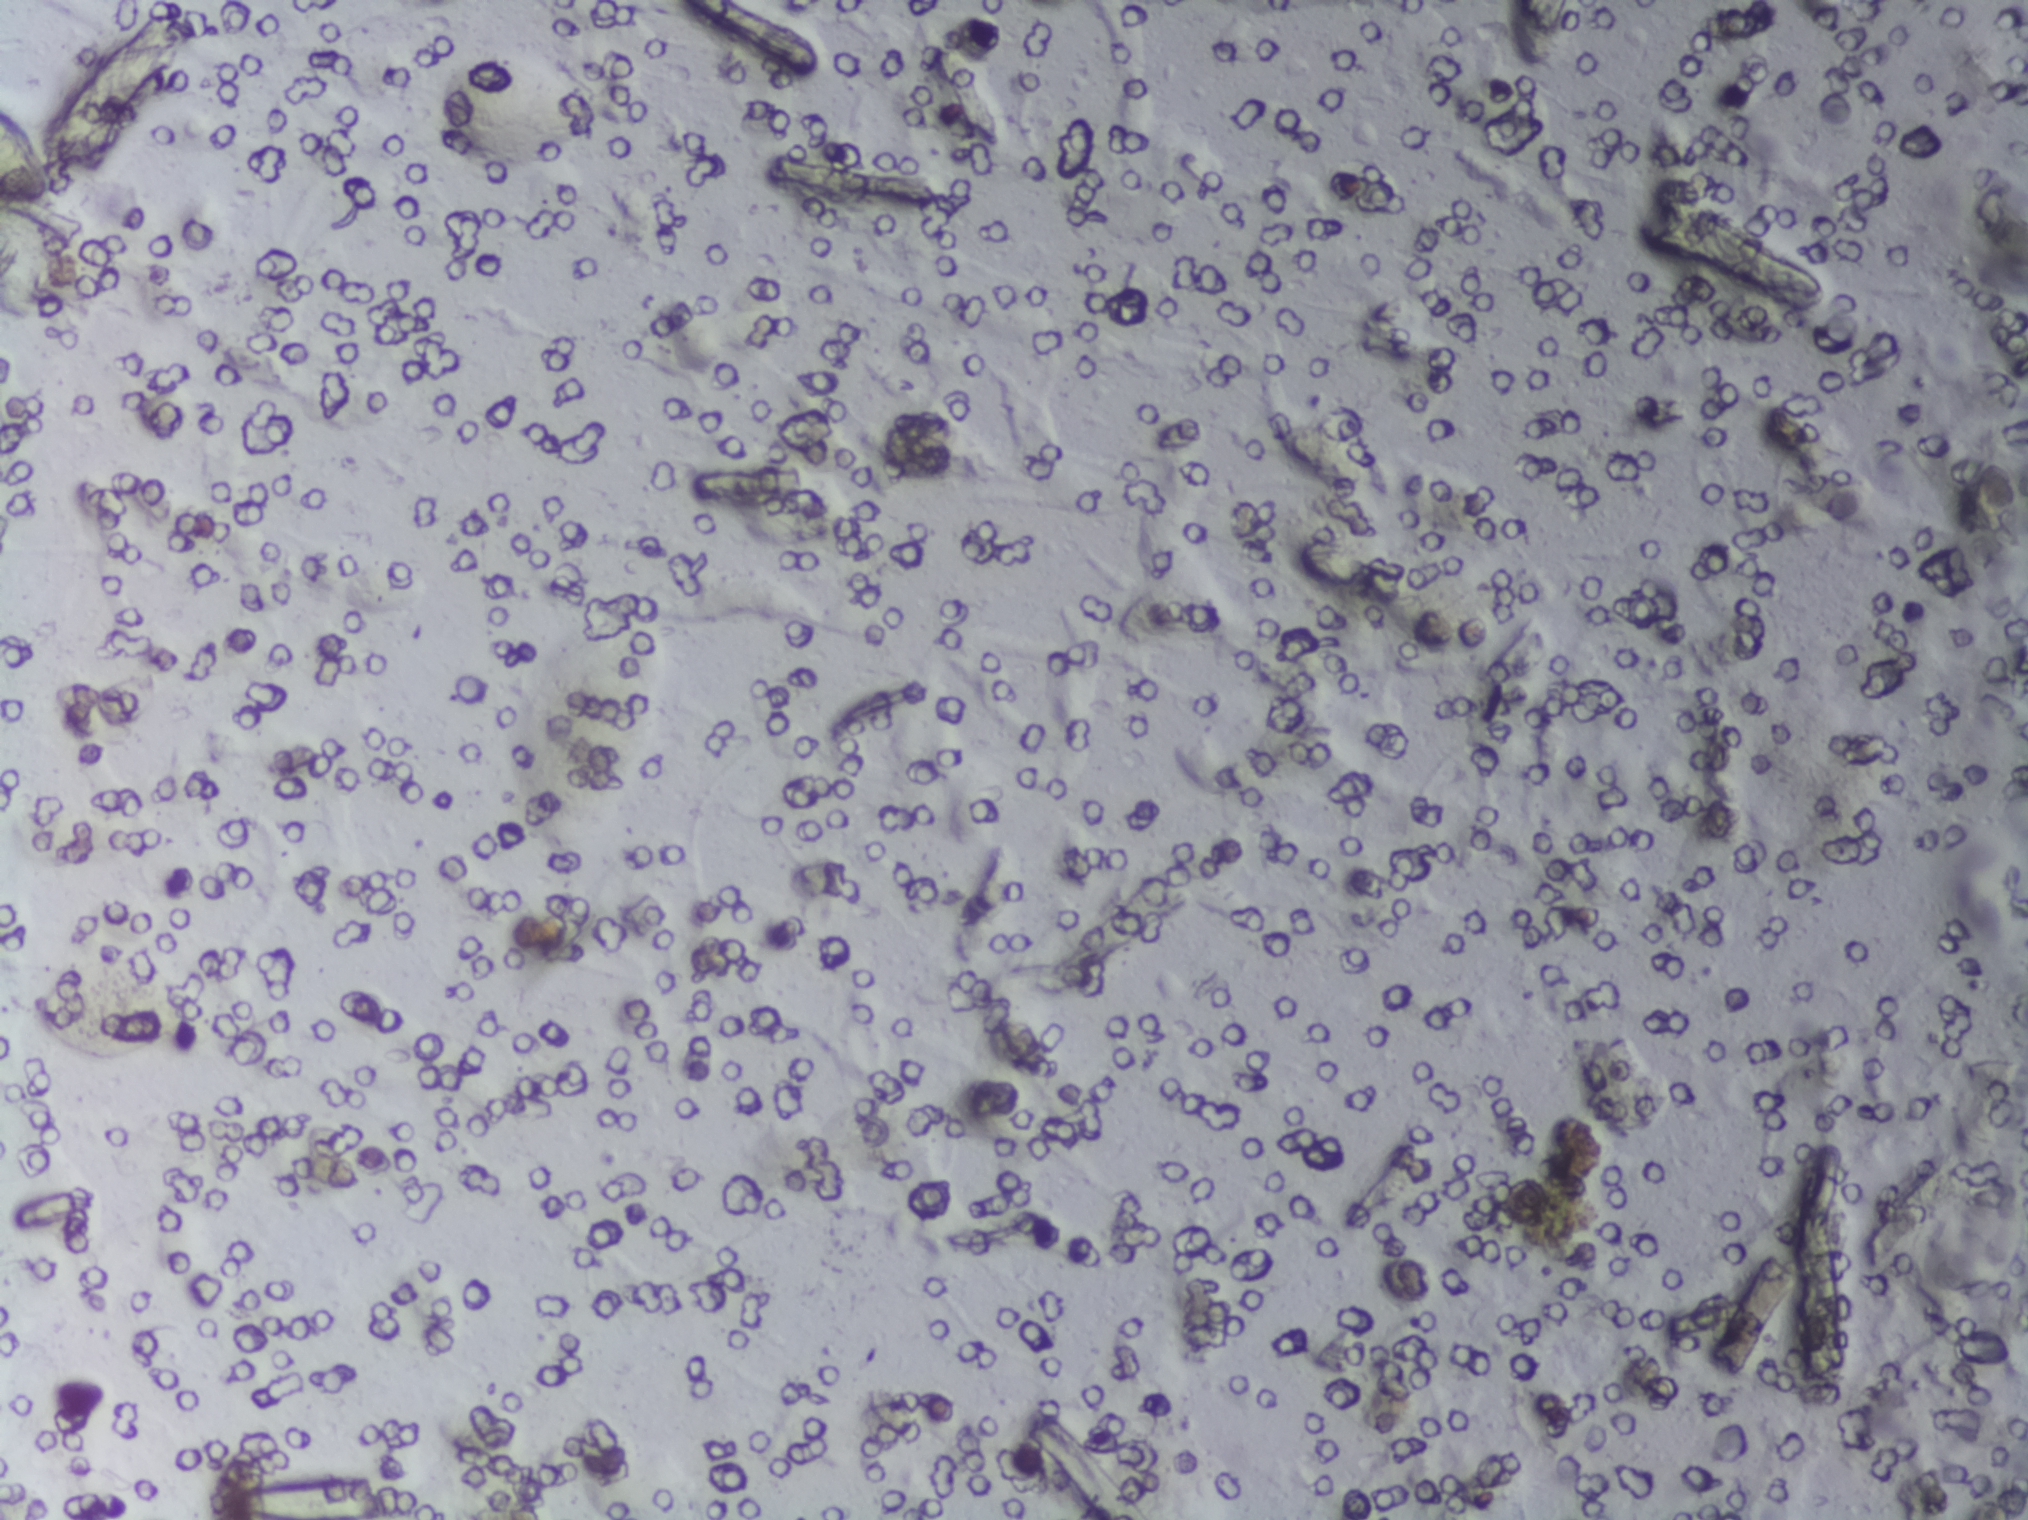
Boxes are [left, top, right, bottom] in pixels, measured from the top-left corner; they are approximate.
Schistosoma eggs are outlined in the expert annotation at [0, 100, 50, 204] (reaching the left edge of the frame). About 0.1% of the image's pixels are marked (the marked pixels themselves, not the box around them). An outlined area can hold more than one egg.
Microscope photograph (4× objective) of a membrane that a urine sample was filtered through. The field of view is about 1.5 mm × 1.1 mm.